Photograph from an automated digital microscope: urine filter membrane, 4× objective. The image covers about 1.5 × 1.1 mm of the membrane.
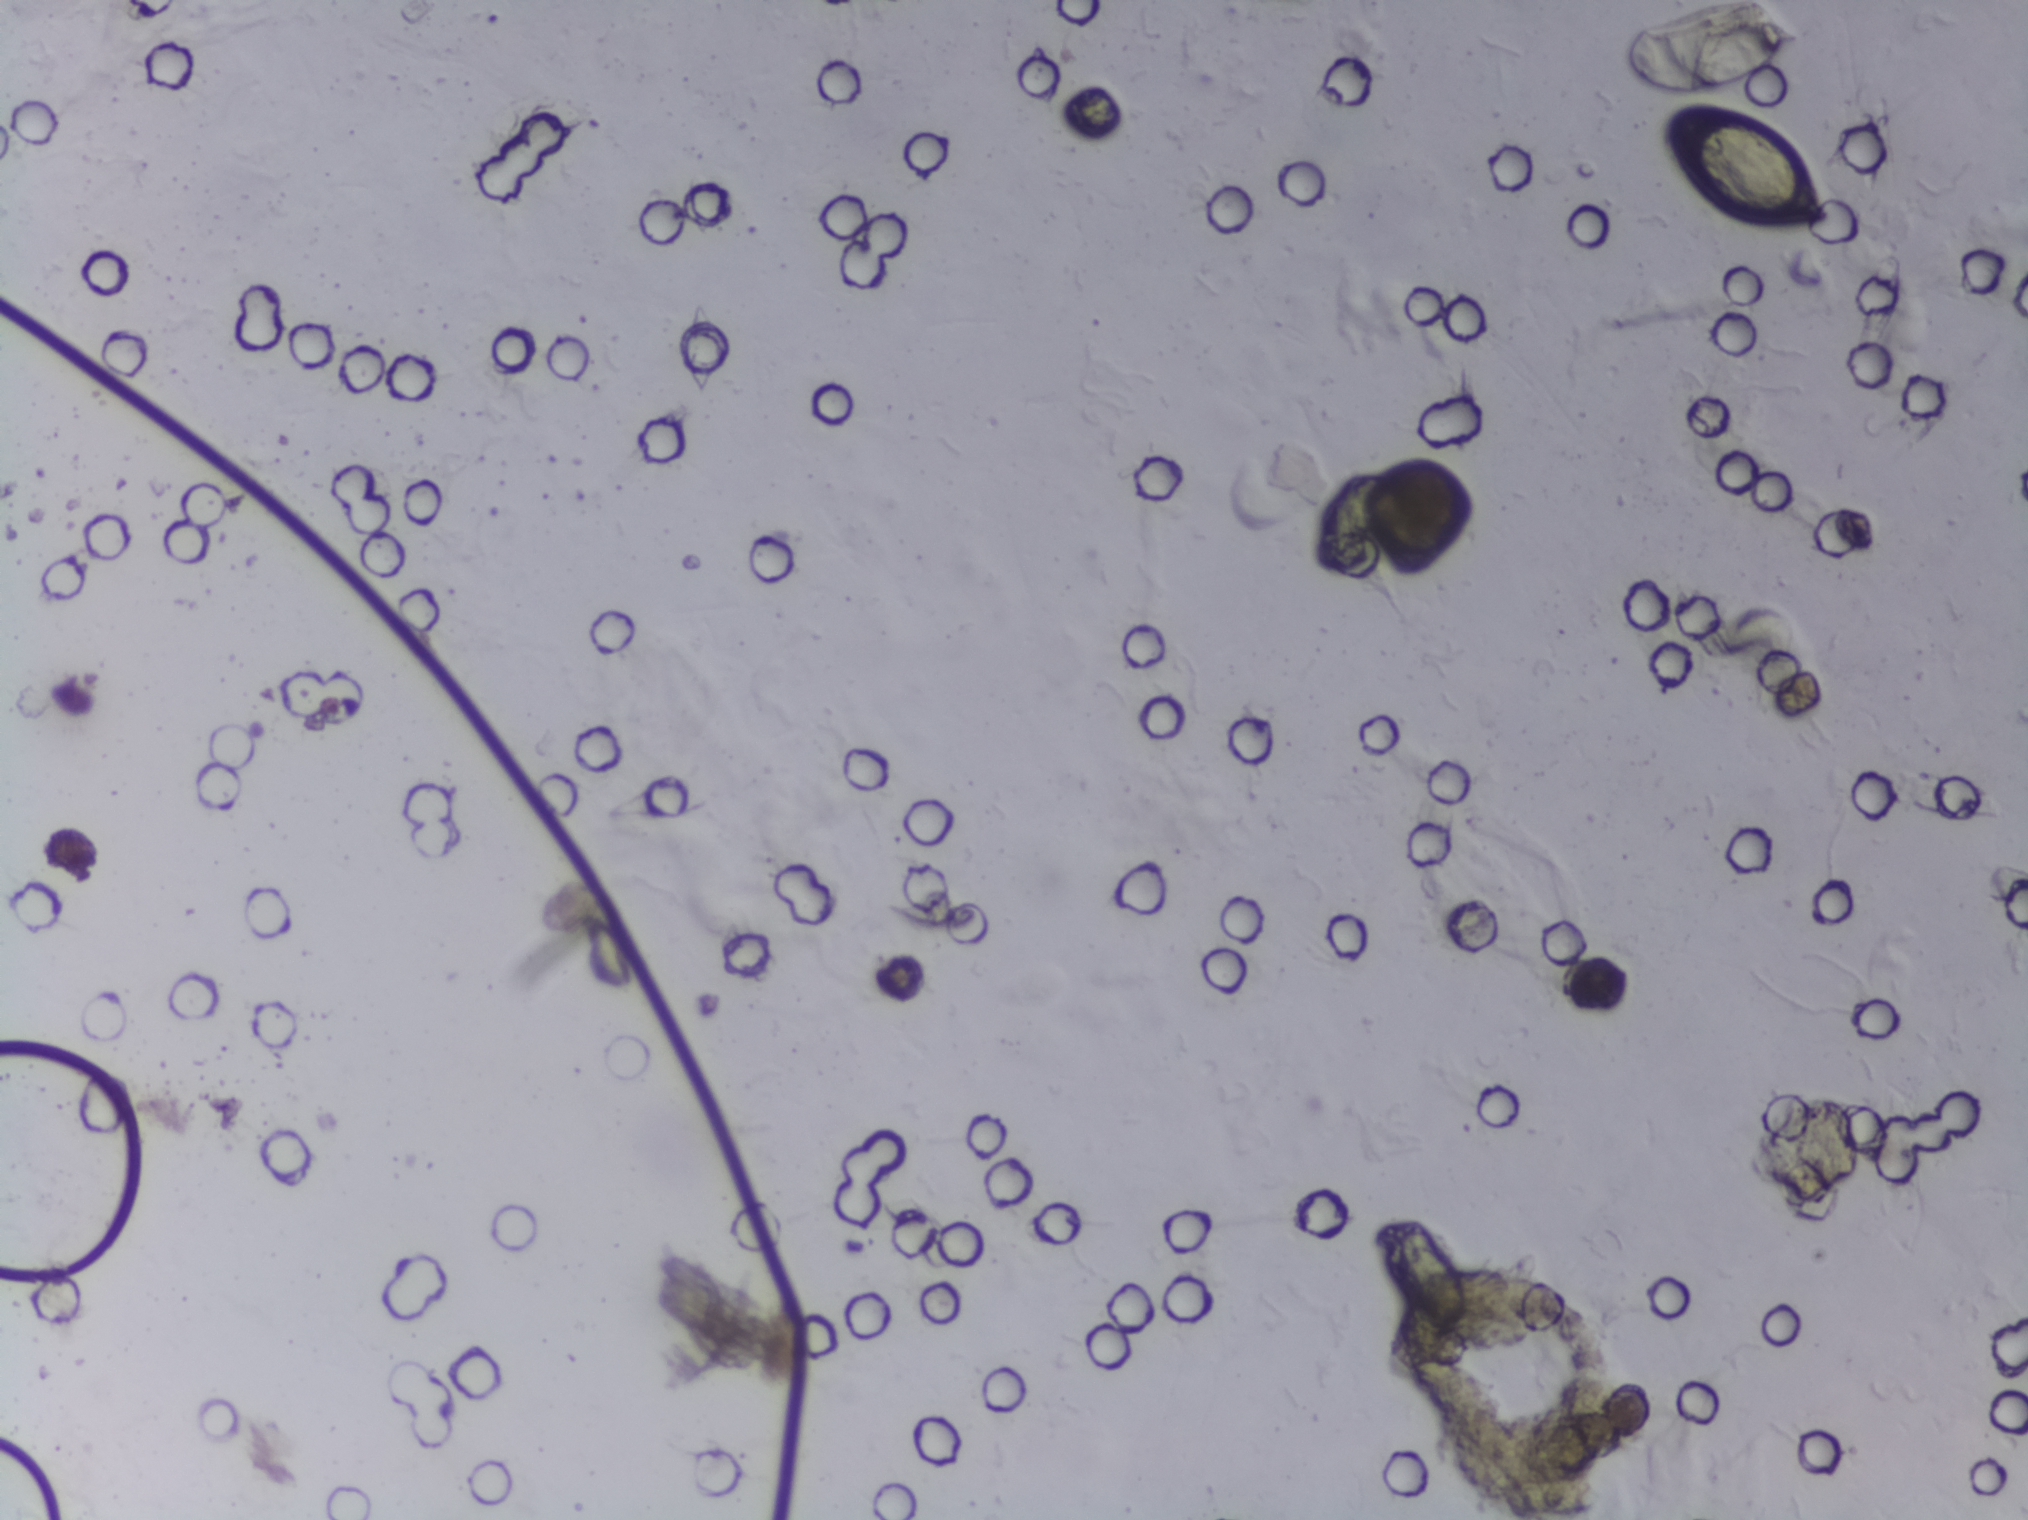
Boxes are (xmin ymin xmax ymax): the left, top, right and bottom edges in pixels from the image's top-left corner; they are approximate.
Schistosoma eggs are outlined in the expert annotation at (xmin=1316 ymin=470 xmax=1386 ymax=578); (xmin=1381 ymin=1220 xmax=1469 ymax=1333); (xmin=1618 ymin=0 xmax=1807 ymax=99) (reaching the top edge of the frame); (xmin=1651 ymin=102 xmax=1837 ymax=231) (left to right). A single outlined area may contain several eggs.